One field of view of a urine filter membrane, 4× objective, 2028 × 1520 pixels. Field of view: about 1.5 mm wide and 1.1 mm high.
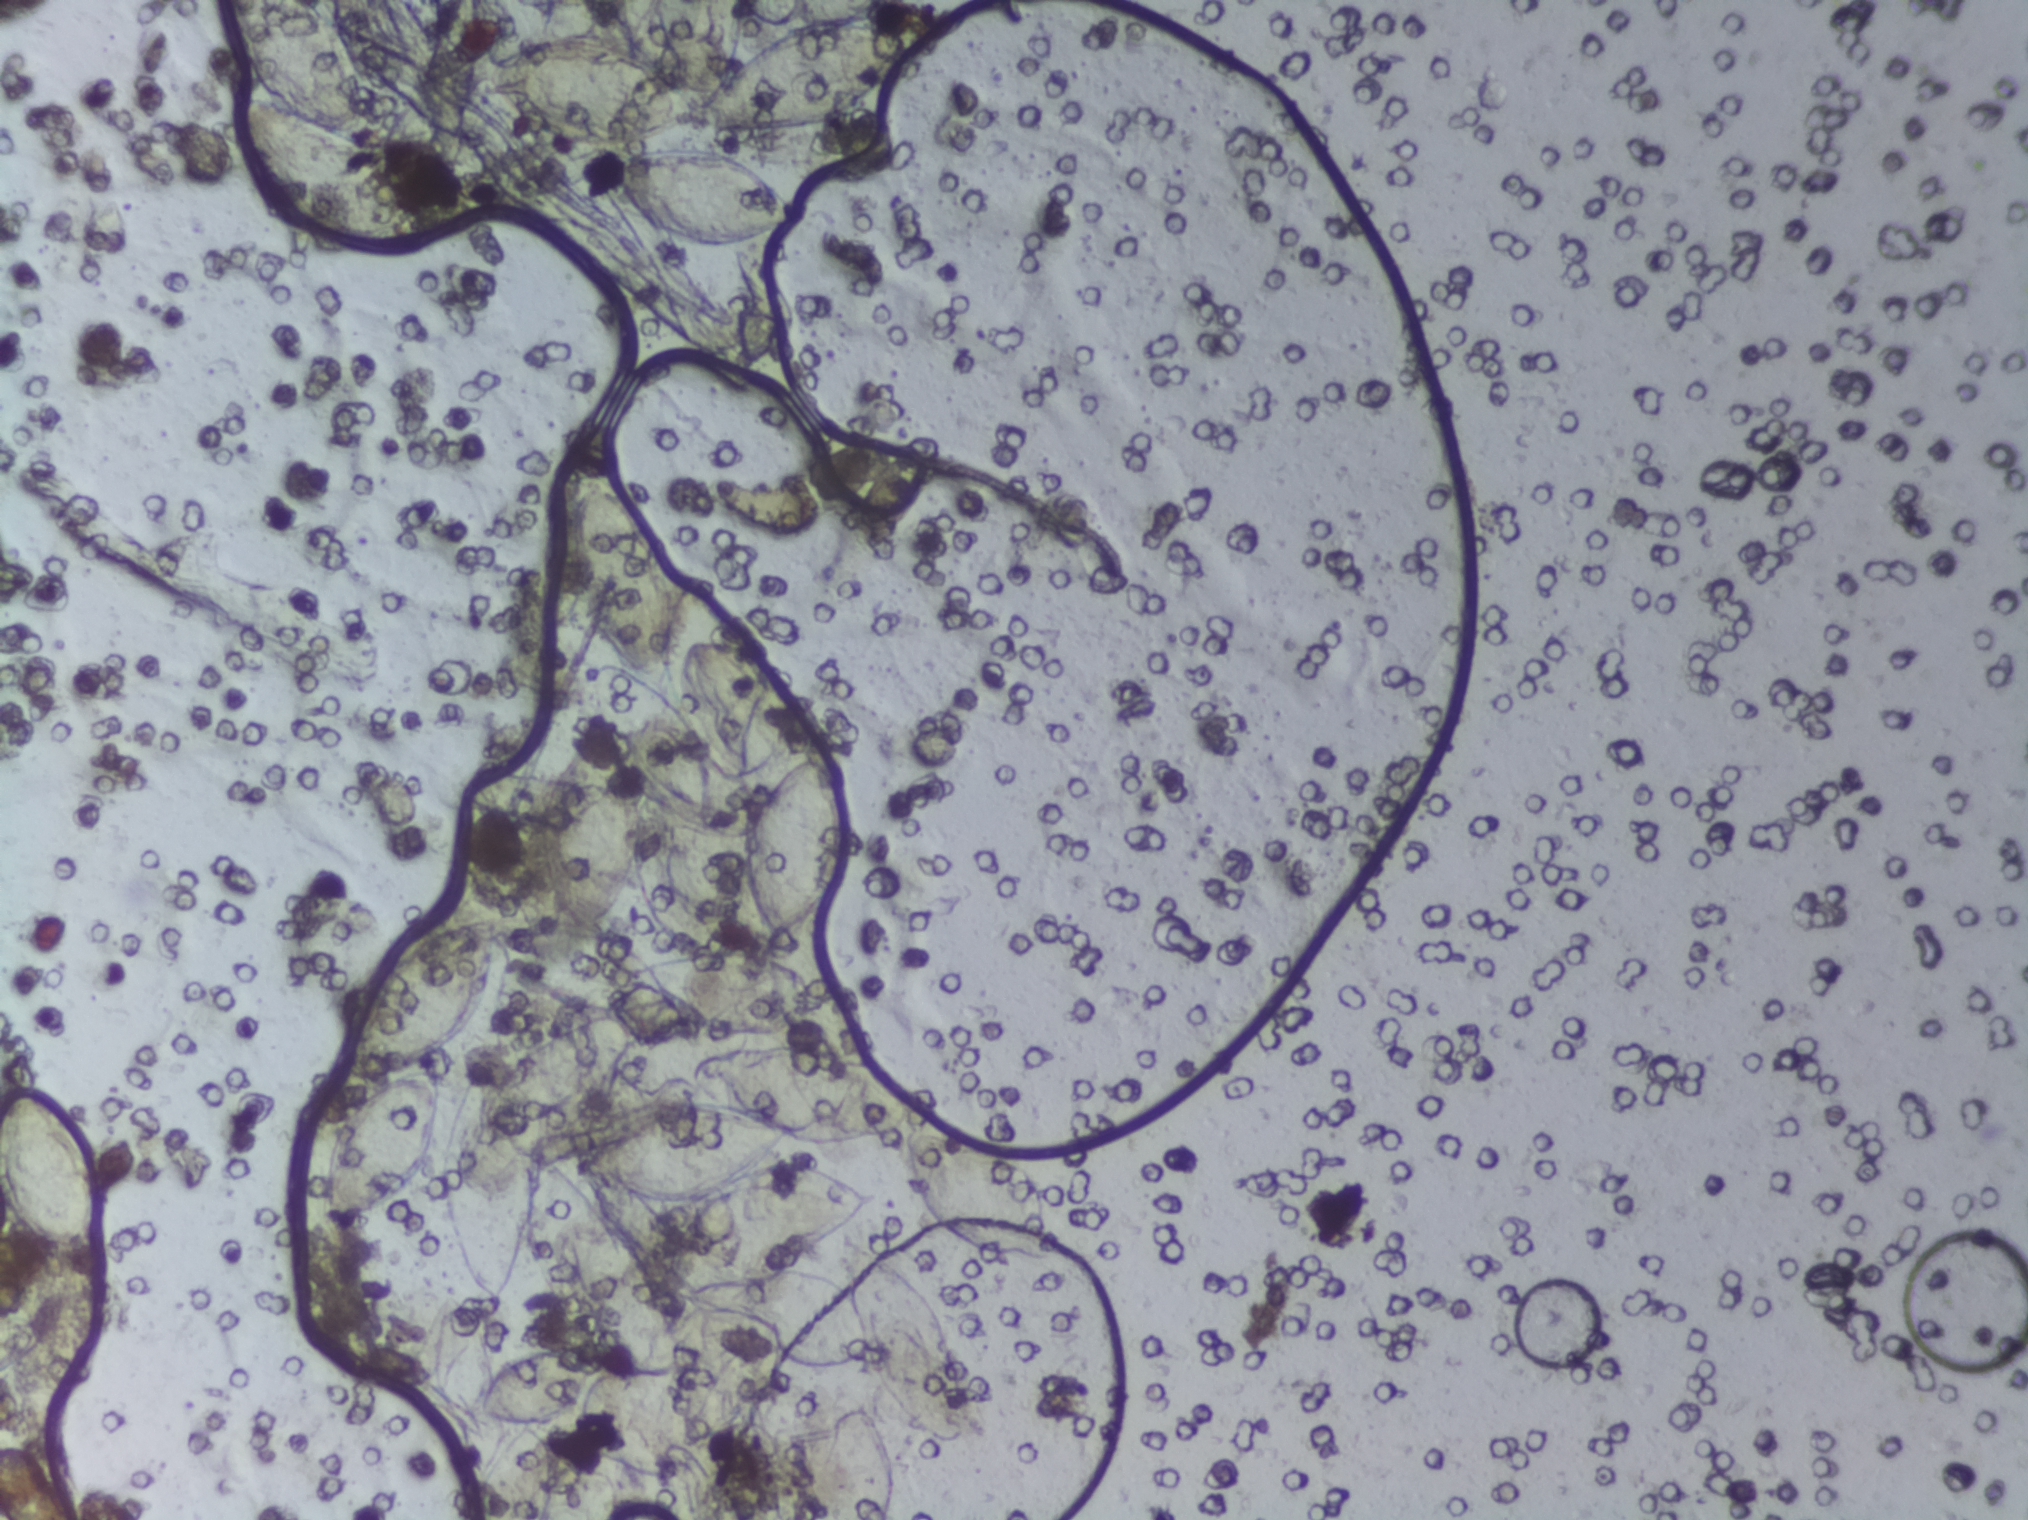
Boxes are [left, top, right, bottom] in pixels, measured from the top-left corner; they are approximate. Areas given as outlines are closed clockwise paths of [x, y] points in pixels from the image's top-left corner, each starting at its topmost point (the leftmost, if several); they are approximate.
Schistosoma eggs, outlined areas: box [0, 1087, 101, 1277] (reaching the left edge of the frame); box [0, 1307, 40, 1370] (reaching the left edge of the frame); box [228, 0, 423, 250] (reaching the top edge of the frame); outline [581, 470], [618, 484], [650, 522], [673, 578], [700, 577], [715, 596], [758, 623], [788, 685], [783, 753], [751, 783], [715, 775], [709, 829], [724, 854], [734, 896], [729, 949], [785, 960], [791, 974], [823, 997], [825, 1016], [805, 1034], [756, 1042], [837, 1042], [864, 1050], [938, 1096], [939, 1123], [1003, 1138], [1023, 1150], [1050, 1198], [1061, 1262], [1052, 1271], [1016, 1269], [969, 1255], [936, 1233], [905, 1183], [901, 1134], [854, 1144], [789, 1140], [775, 1156], [880, 1188], [868, 1213], [824, 1248], [785, 1265], [843, 1284], [845, 1237], [855, 1237], [884, 1246], [928, 1286], [962, 1369], [968, 1413], [966, 1443], [937, 1449], [883, 1401], [862, 1364], [819, 1364], [727, 1326], [701, 1307], [689, 1284], [724, 1269], [661, 1227], [658, 1214], [677, 1195], [616, 1188], [574, 1168], [639, 1238], [658, 1303], [681, 1335], [683, 1359], [662, 1380], [618, 1371], [590, 1411], [550, 1425], [555, 1459], [545, 1519], [473, 1519], [472, 1482], [514, 1426], [479, 1411], [481, 1386], [539, 1343], [577, 1339], [524, 1255], [497, 1312], [452, 1268], [444, 1246], [438, 1153], [443, 1123], [472, 1047], [487, 1043], [506, 1059], [542, 1036], [605, 1018], [559, 1010], [524, 986], [497, 951], [490, 990], [461, 1045], [436, 1060], [445, 1068], [438, 1126], [402, 1195], [380, 1217], [328, 1227], [314, 1174], [320, 1151], [354, 1101], [407, 1070], [357, 1081], [339, 1067], [342, 1029], [381, 964], [445, 922], [492, 917], [498, 925], [530, 912], [558, 911], [538, 871], [542, 796], [547, 778], [591, 727], [591, 674], [601, 662], [613, 661], [587, 620], [560, 536], [566, 482] (a cluster of eggs; reaching the bottom edge of the frame); box [486, 0, 923, 149] (a cluster of eggs; reaching the top edge of the frame); box [596, 144, 798, 252]; box [654, 1437, 730, 1519] (reaching the bottom edge of the frame); box [743, 741, 846, 940]; box [799, 1397, 901, 1519] (reaching the bottom edge of the frame). About 14% of the image's pixels are marked (the marked pixels themselves, not the boxes and the outline around them). Eggs that touch can end up inside the same outlined area. A marked egg may occasionally be S. mansoni rather than S. haematobium.